Urine filter membrane photographed through a 4× microscope objective. The image covers about 1.5 × 1.1 mm of the membrane.
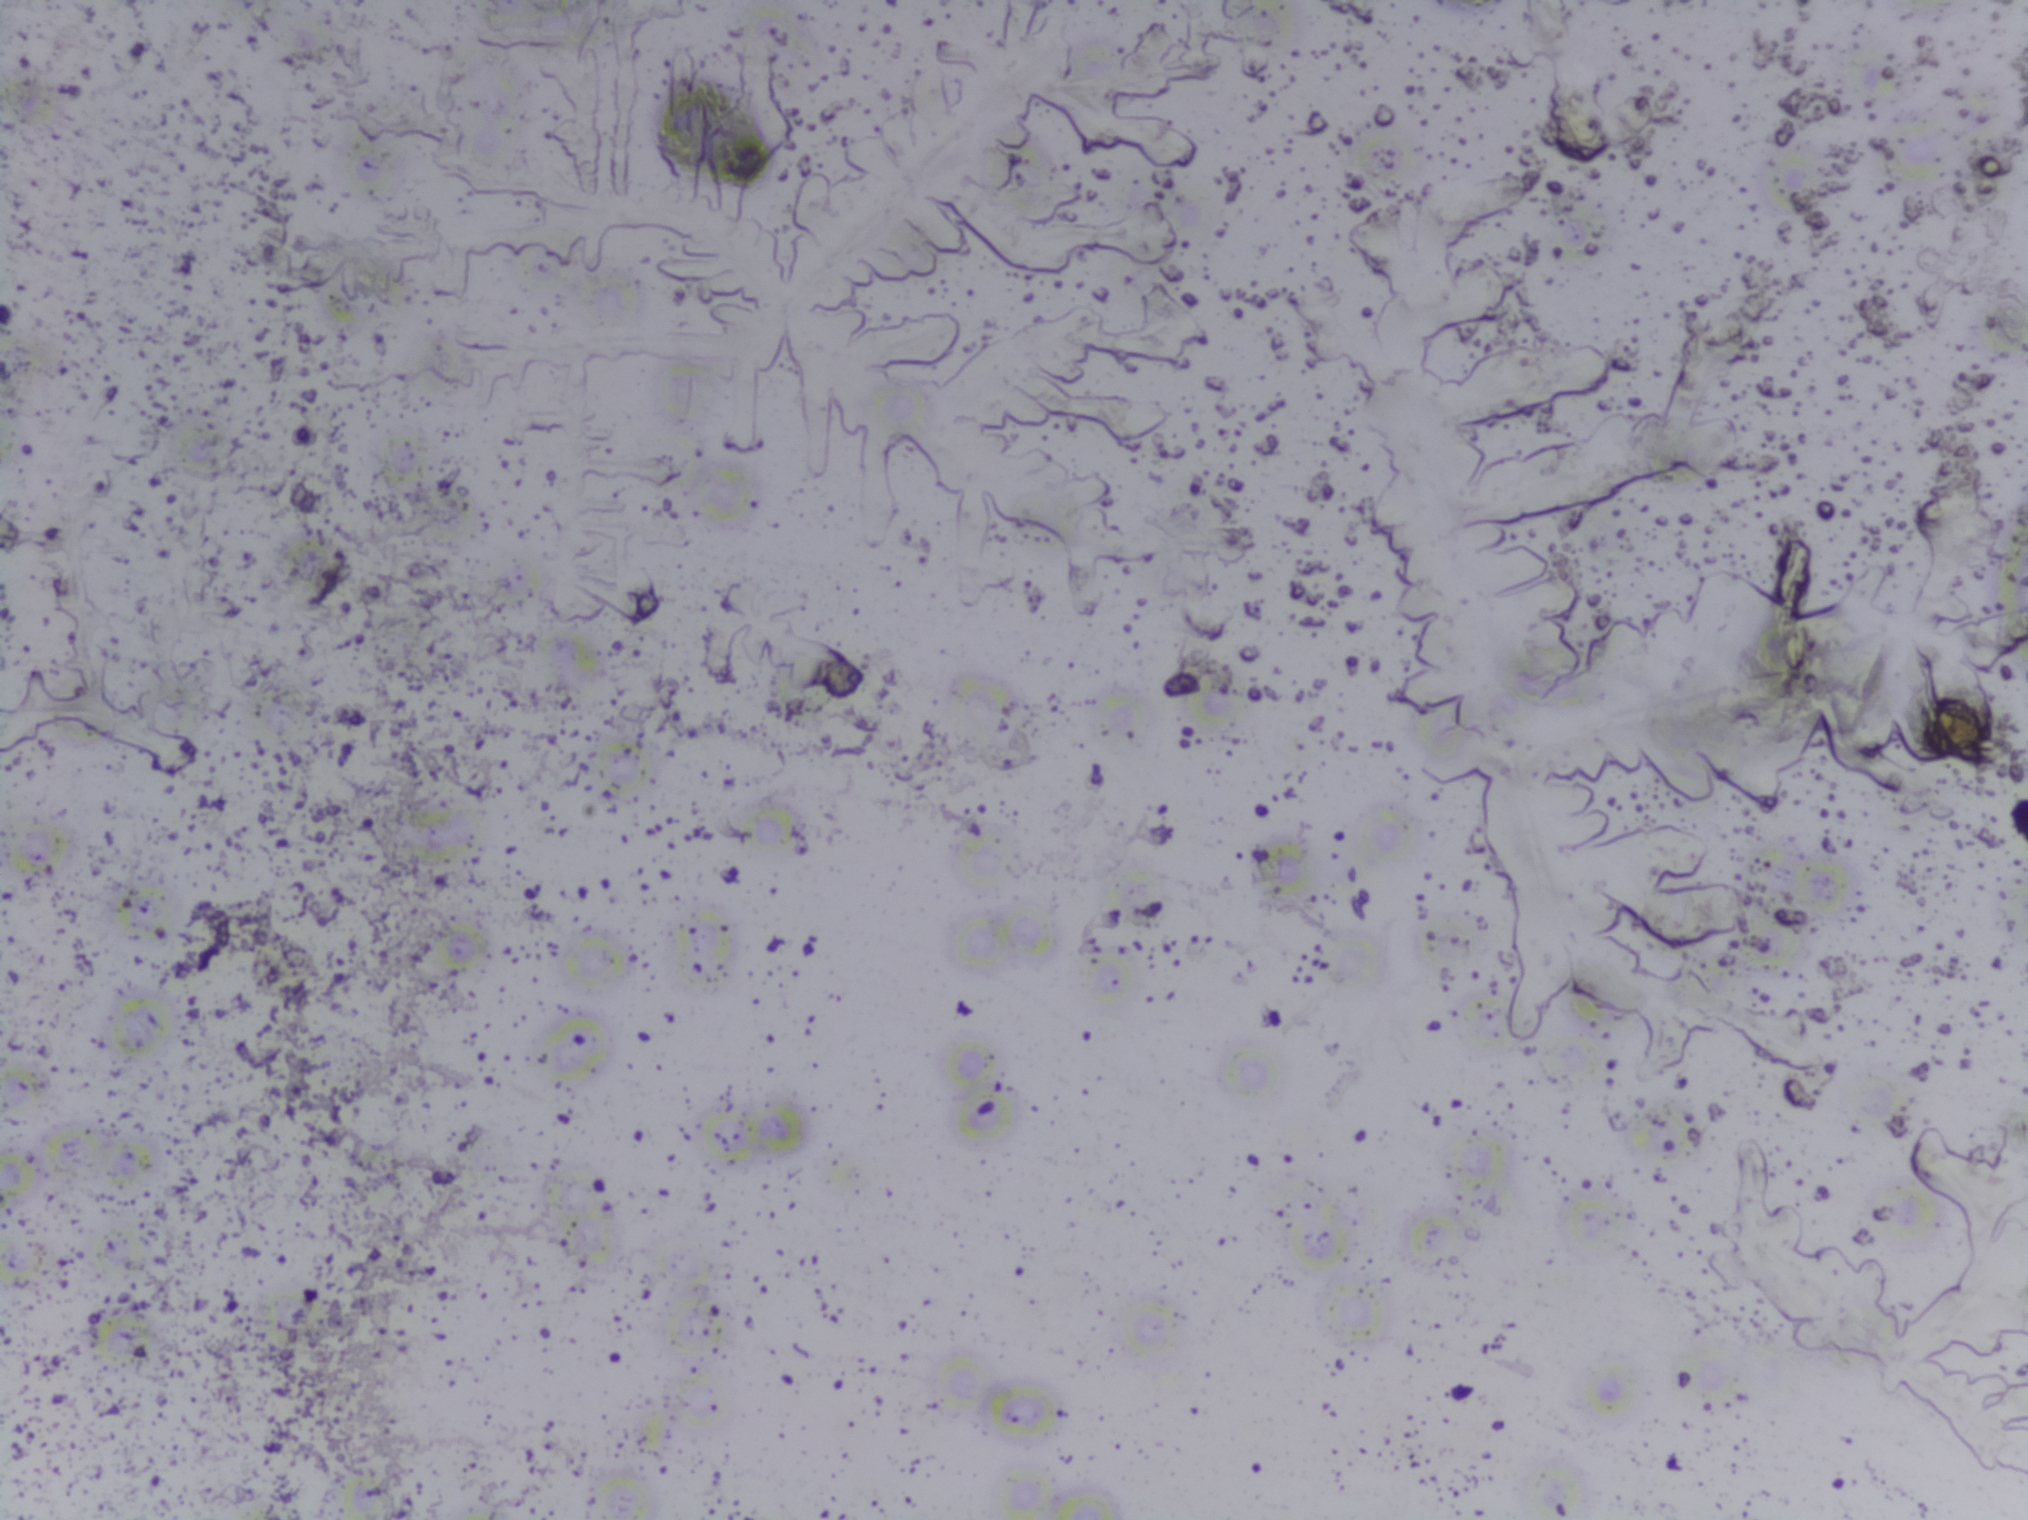
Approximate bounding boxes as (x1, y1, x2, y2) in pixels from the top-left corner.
The expert annotation marks no Schistosoma egg in this field of view.